Urine filter membrane photographed through a 4× microscope objective.
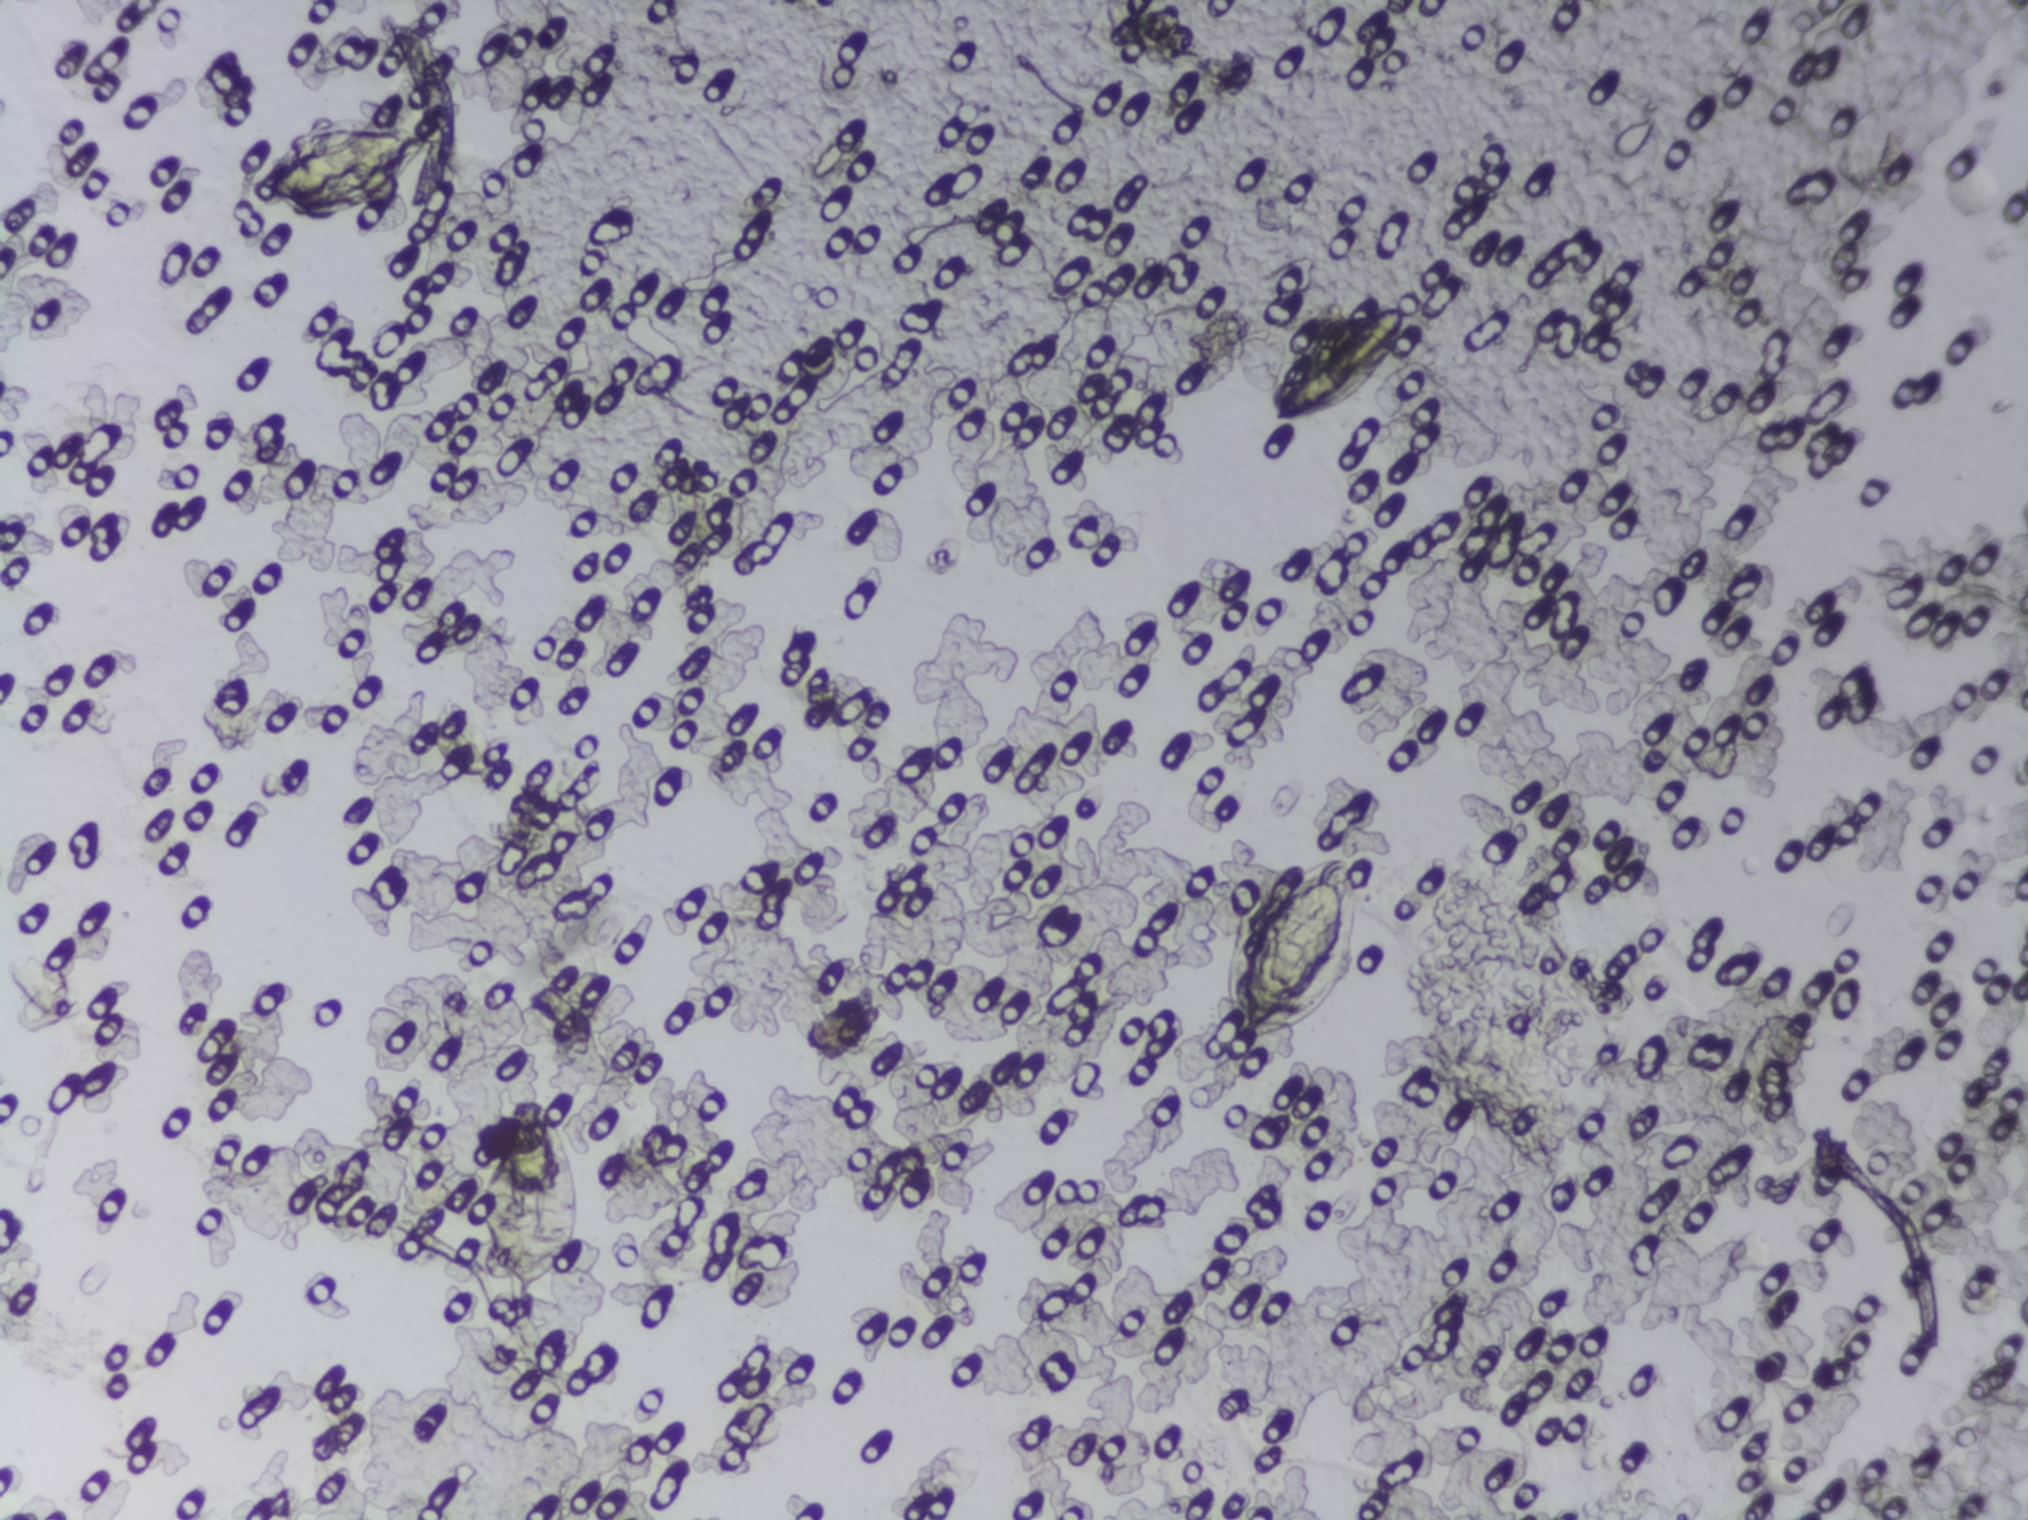
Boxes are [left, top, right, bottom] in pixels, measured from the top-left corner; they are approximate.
The expert annotation outlines Schistosoma eggs at [247, 118, 429, 219]; [472, 1093, 581, 1301]; [1228, 855, 1360, 1047]; [1266, 299, 1411, 424] (left to right). Marked pixels, not the boxes around them: about 1.9% of the image. A single outlined area may contain several eggs.